Urine filtration membrane under a 4× objective, photographed by an automated digital microscope.
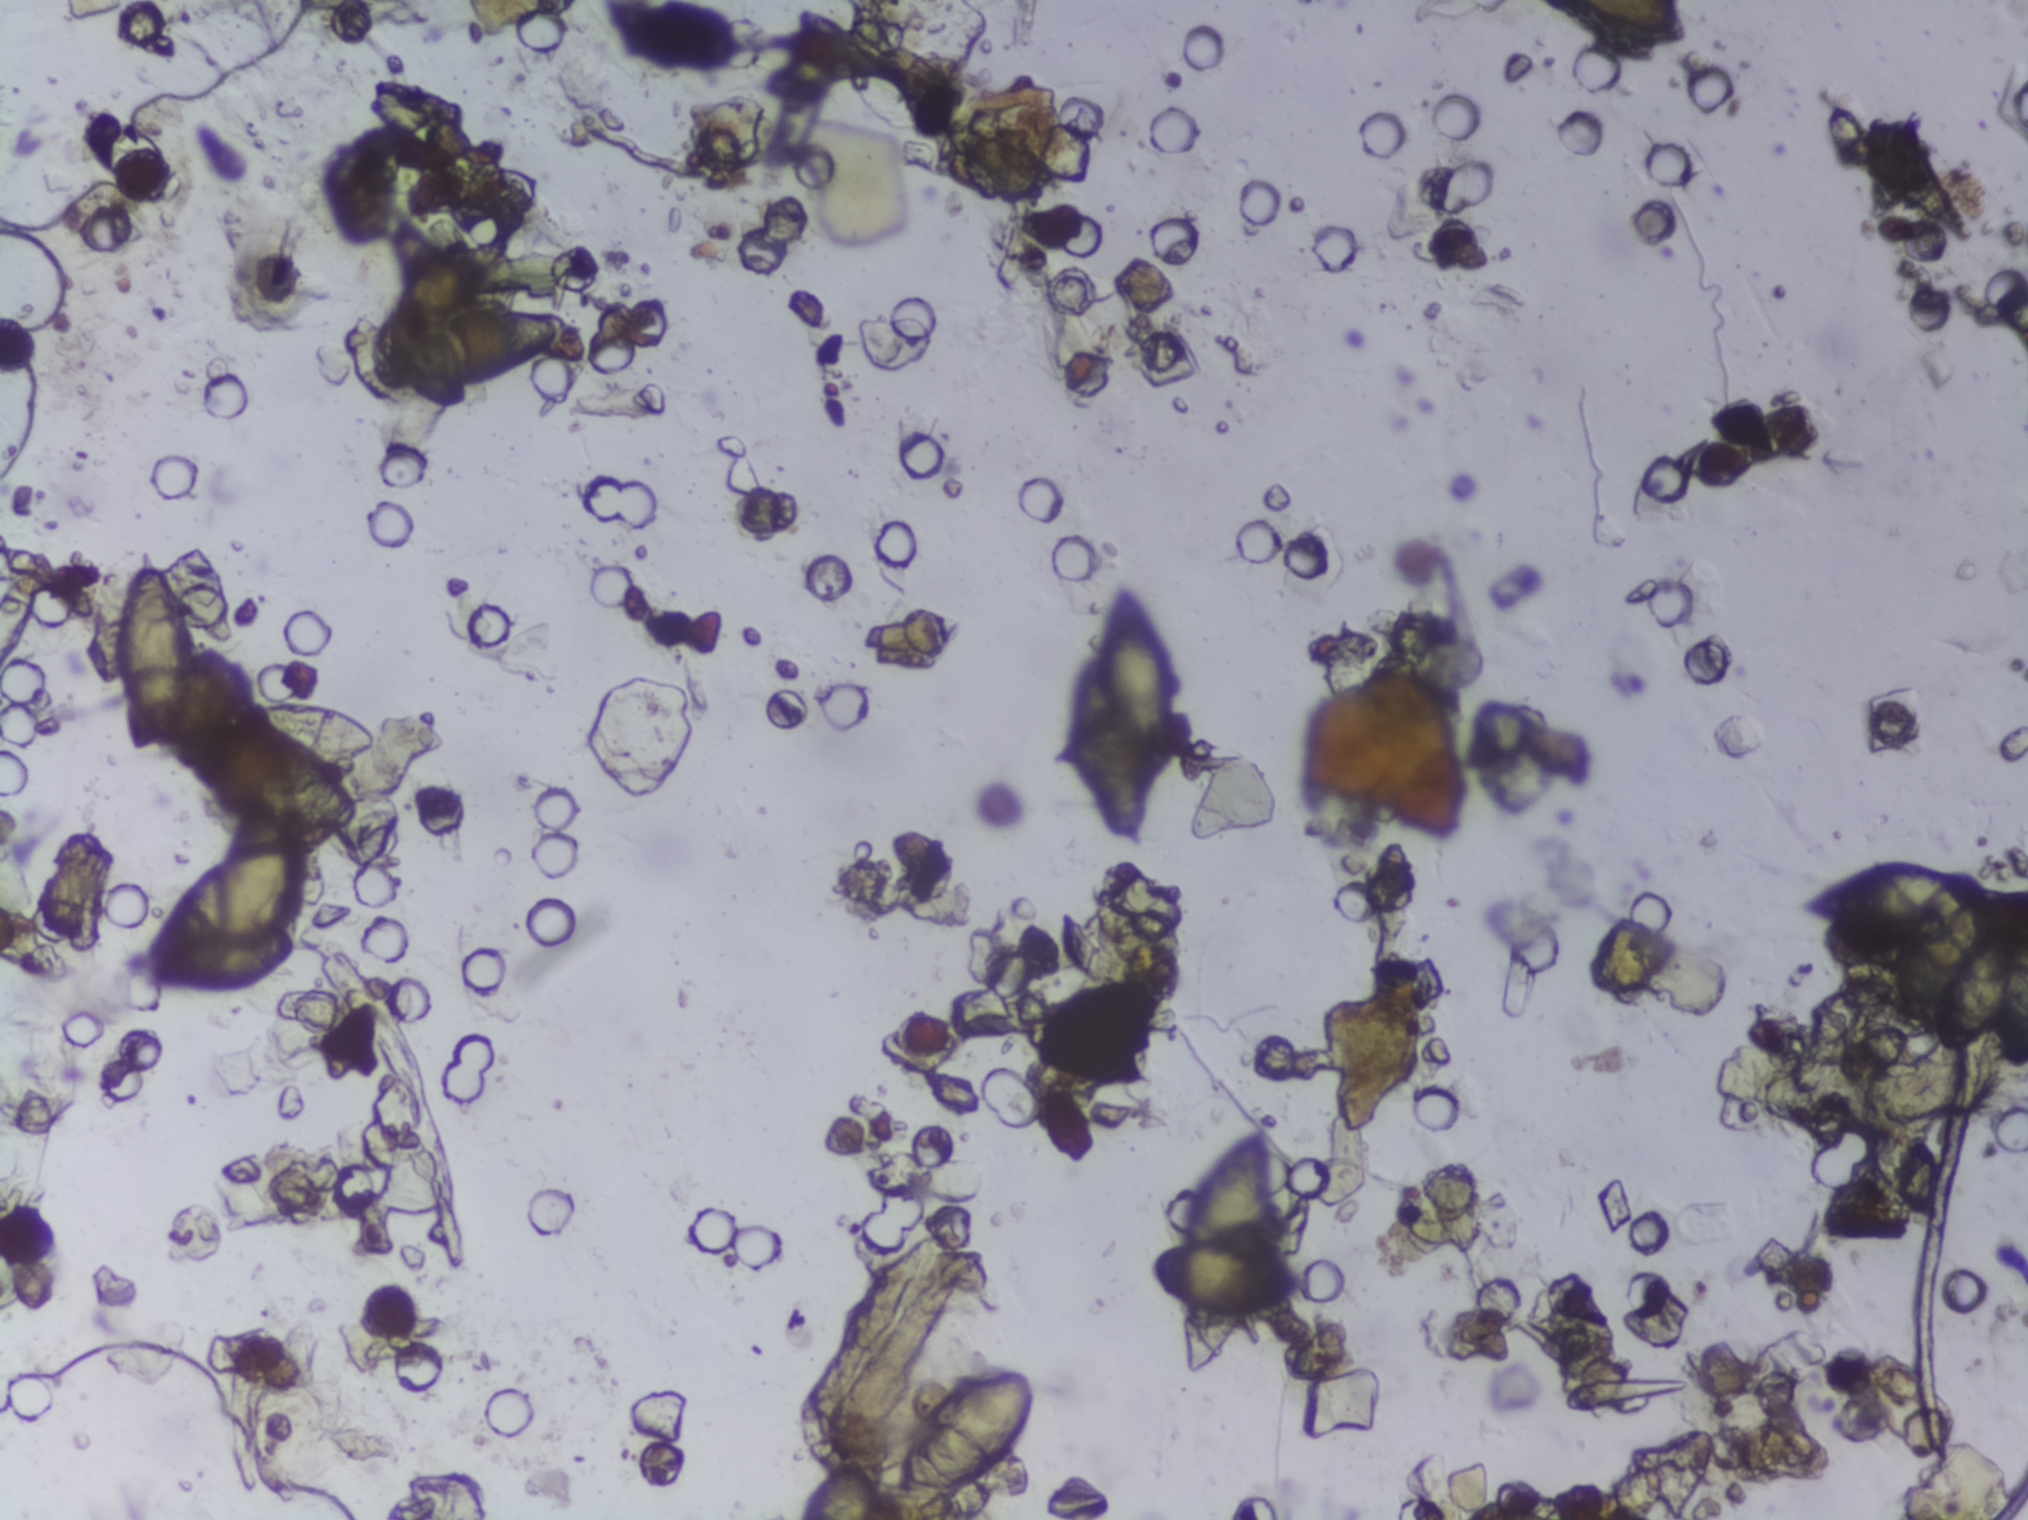
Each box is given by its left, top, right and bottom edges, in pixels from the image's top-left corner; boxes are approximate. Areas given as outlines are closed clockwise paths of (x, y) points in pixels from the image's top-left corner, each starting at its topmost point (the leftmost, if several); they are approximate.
Areas outlined as Schistosoma eggs, left to right:
1. outline (146, 546), (176, 564), (189, 587), (185, 718), (222, 716), (256, 694), (355, 701), (389, 735), (386, 751), (330, 763), (364, 788), (364, 816), (330, 833), (307, 833), (220, 812), (133, 727), (114, 673), (112, 616)
2. box (left=125, top=843, right=319, bottom=1006)
3. box (left=361, top=239, right=567, bottom=389)
4. box (left=799, top=1462, right=884, bottom=1519) (reaching the bottom edge of the frame)
5. box (left=887, top=1363, right=1041, bottom=1519) (reaching the bottom edge of the frame)
6. box (left=1054, top=563, right=1187, bottom=847)
7. box (left=1142, top=1122, right=1314, bottom=1372)
8. box (left=1791, top=856, right=1980, bottom=935)
9. box (left=1930, top=921, right=2027, bottom=1067) (reaching the right edge of the frame)
Eggs that touch can end up inside the same outlined area.